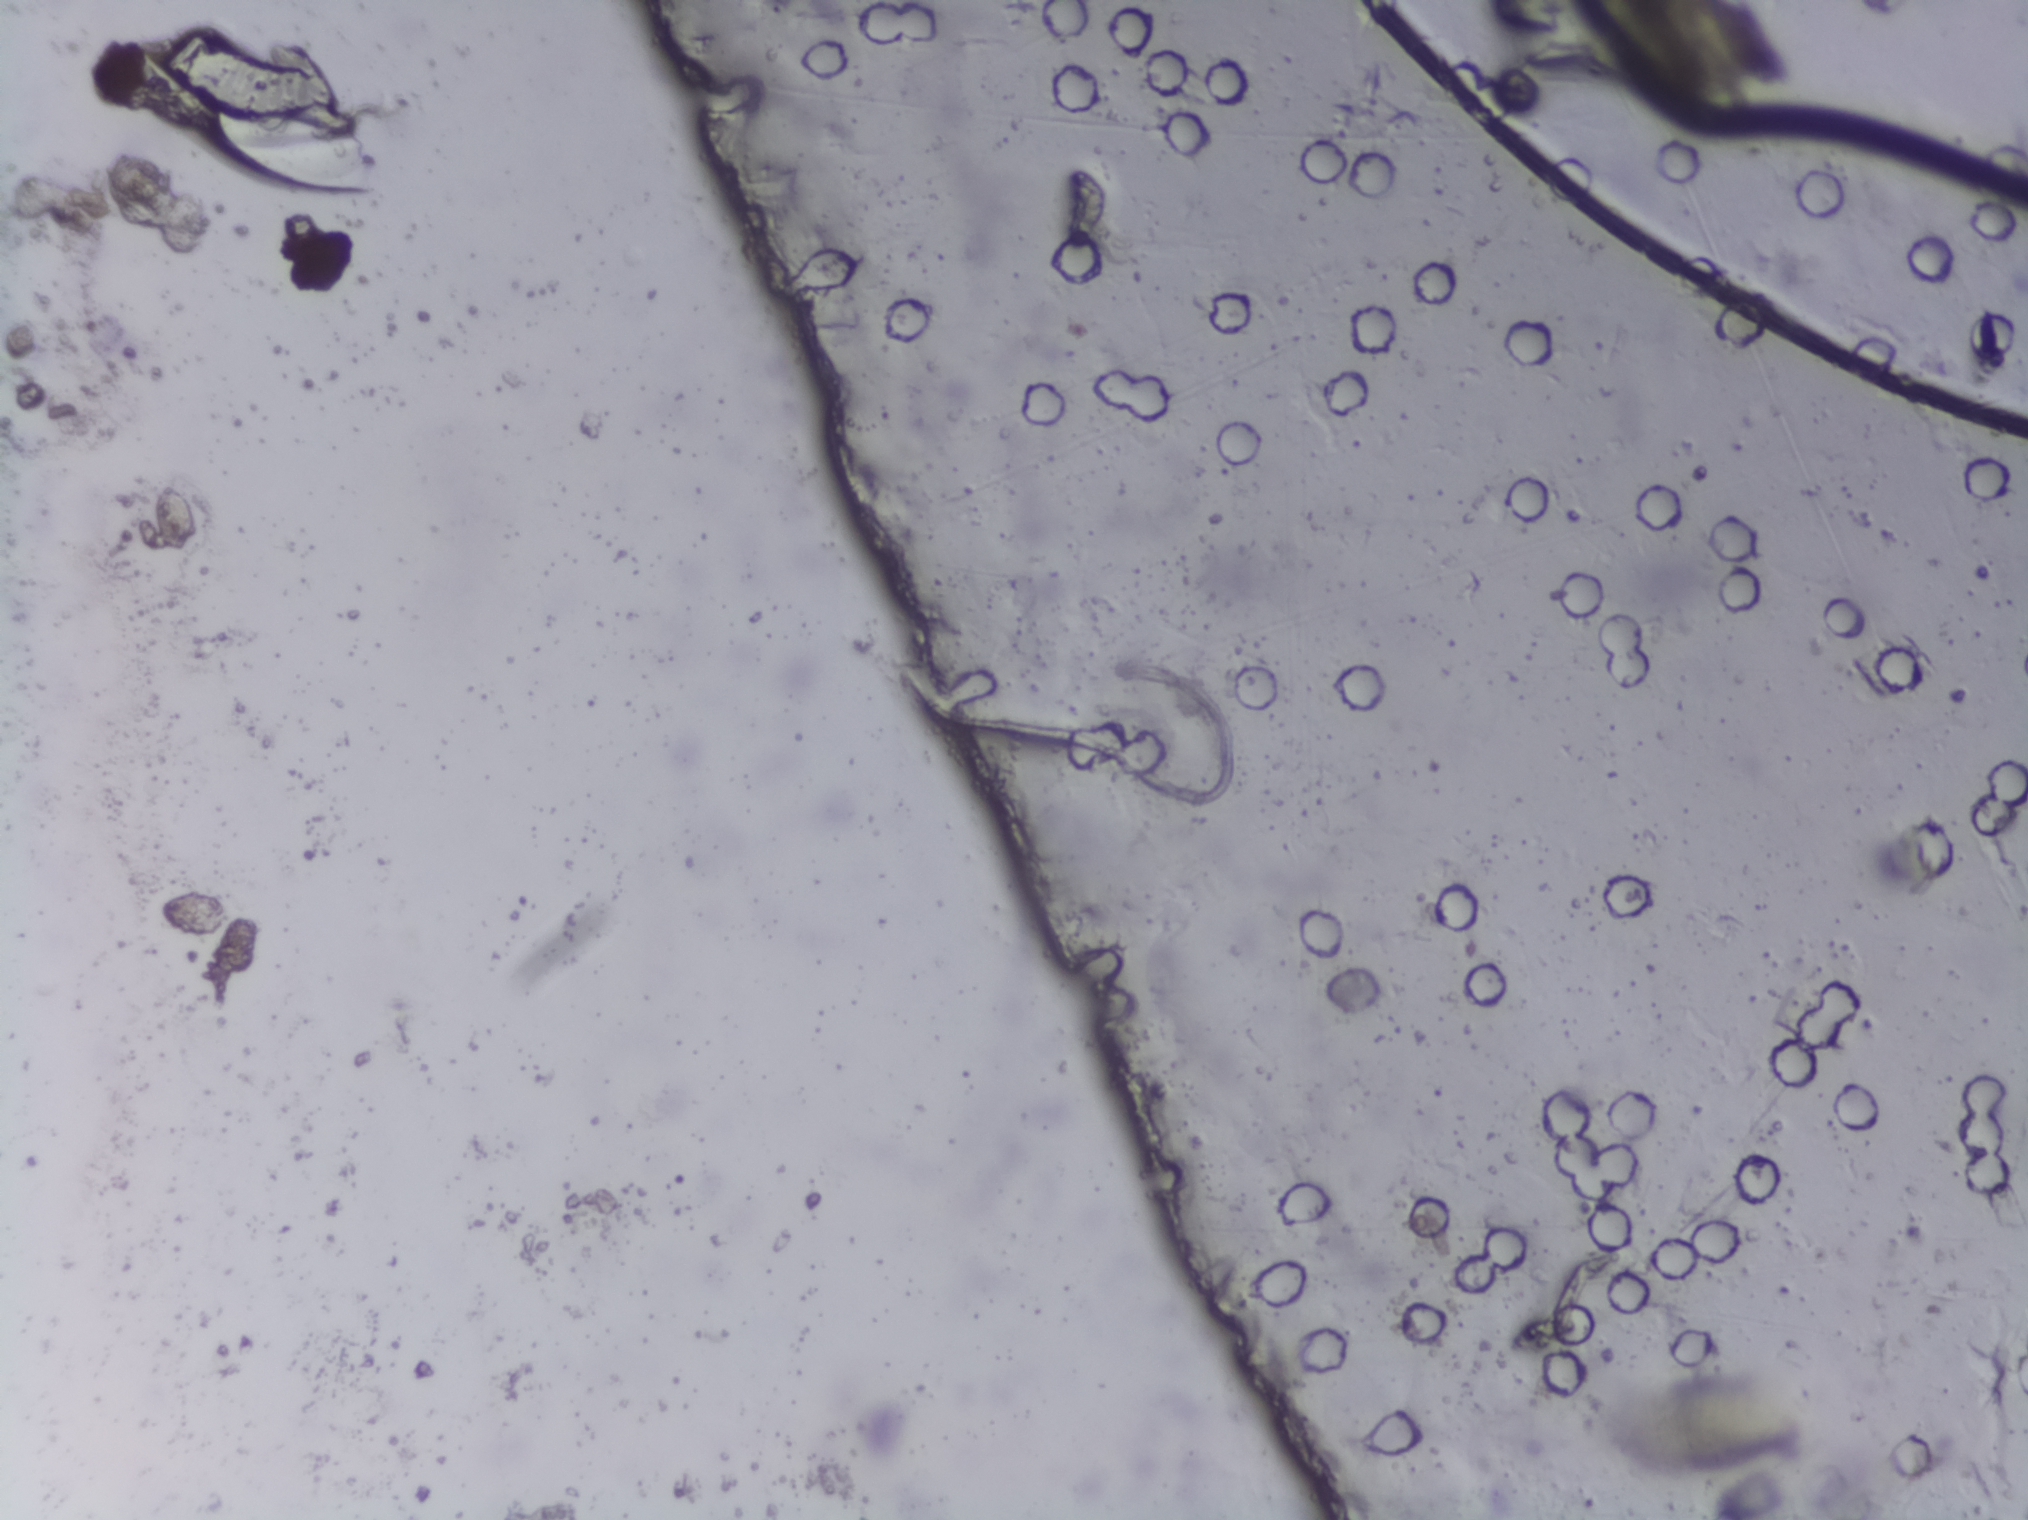
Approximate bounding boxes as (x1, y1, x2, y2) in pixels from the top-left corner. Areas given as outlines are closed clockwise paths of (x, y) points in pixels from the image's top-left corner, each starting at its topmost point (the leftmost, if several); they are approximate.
No area of this image was outlined as a Schistosoma egg.
Photomicrograph of a urine filtration membrane, 4× objective.